Photograph from an automated digital microscope: urine filter membrane, 4× objective.
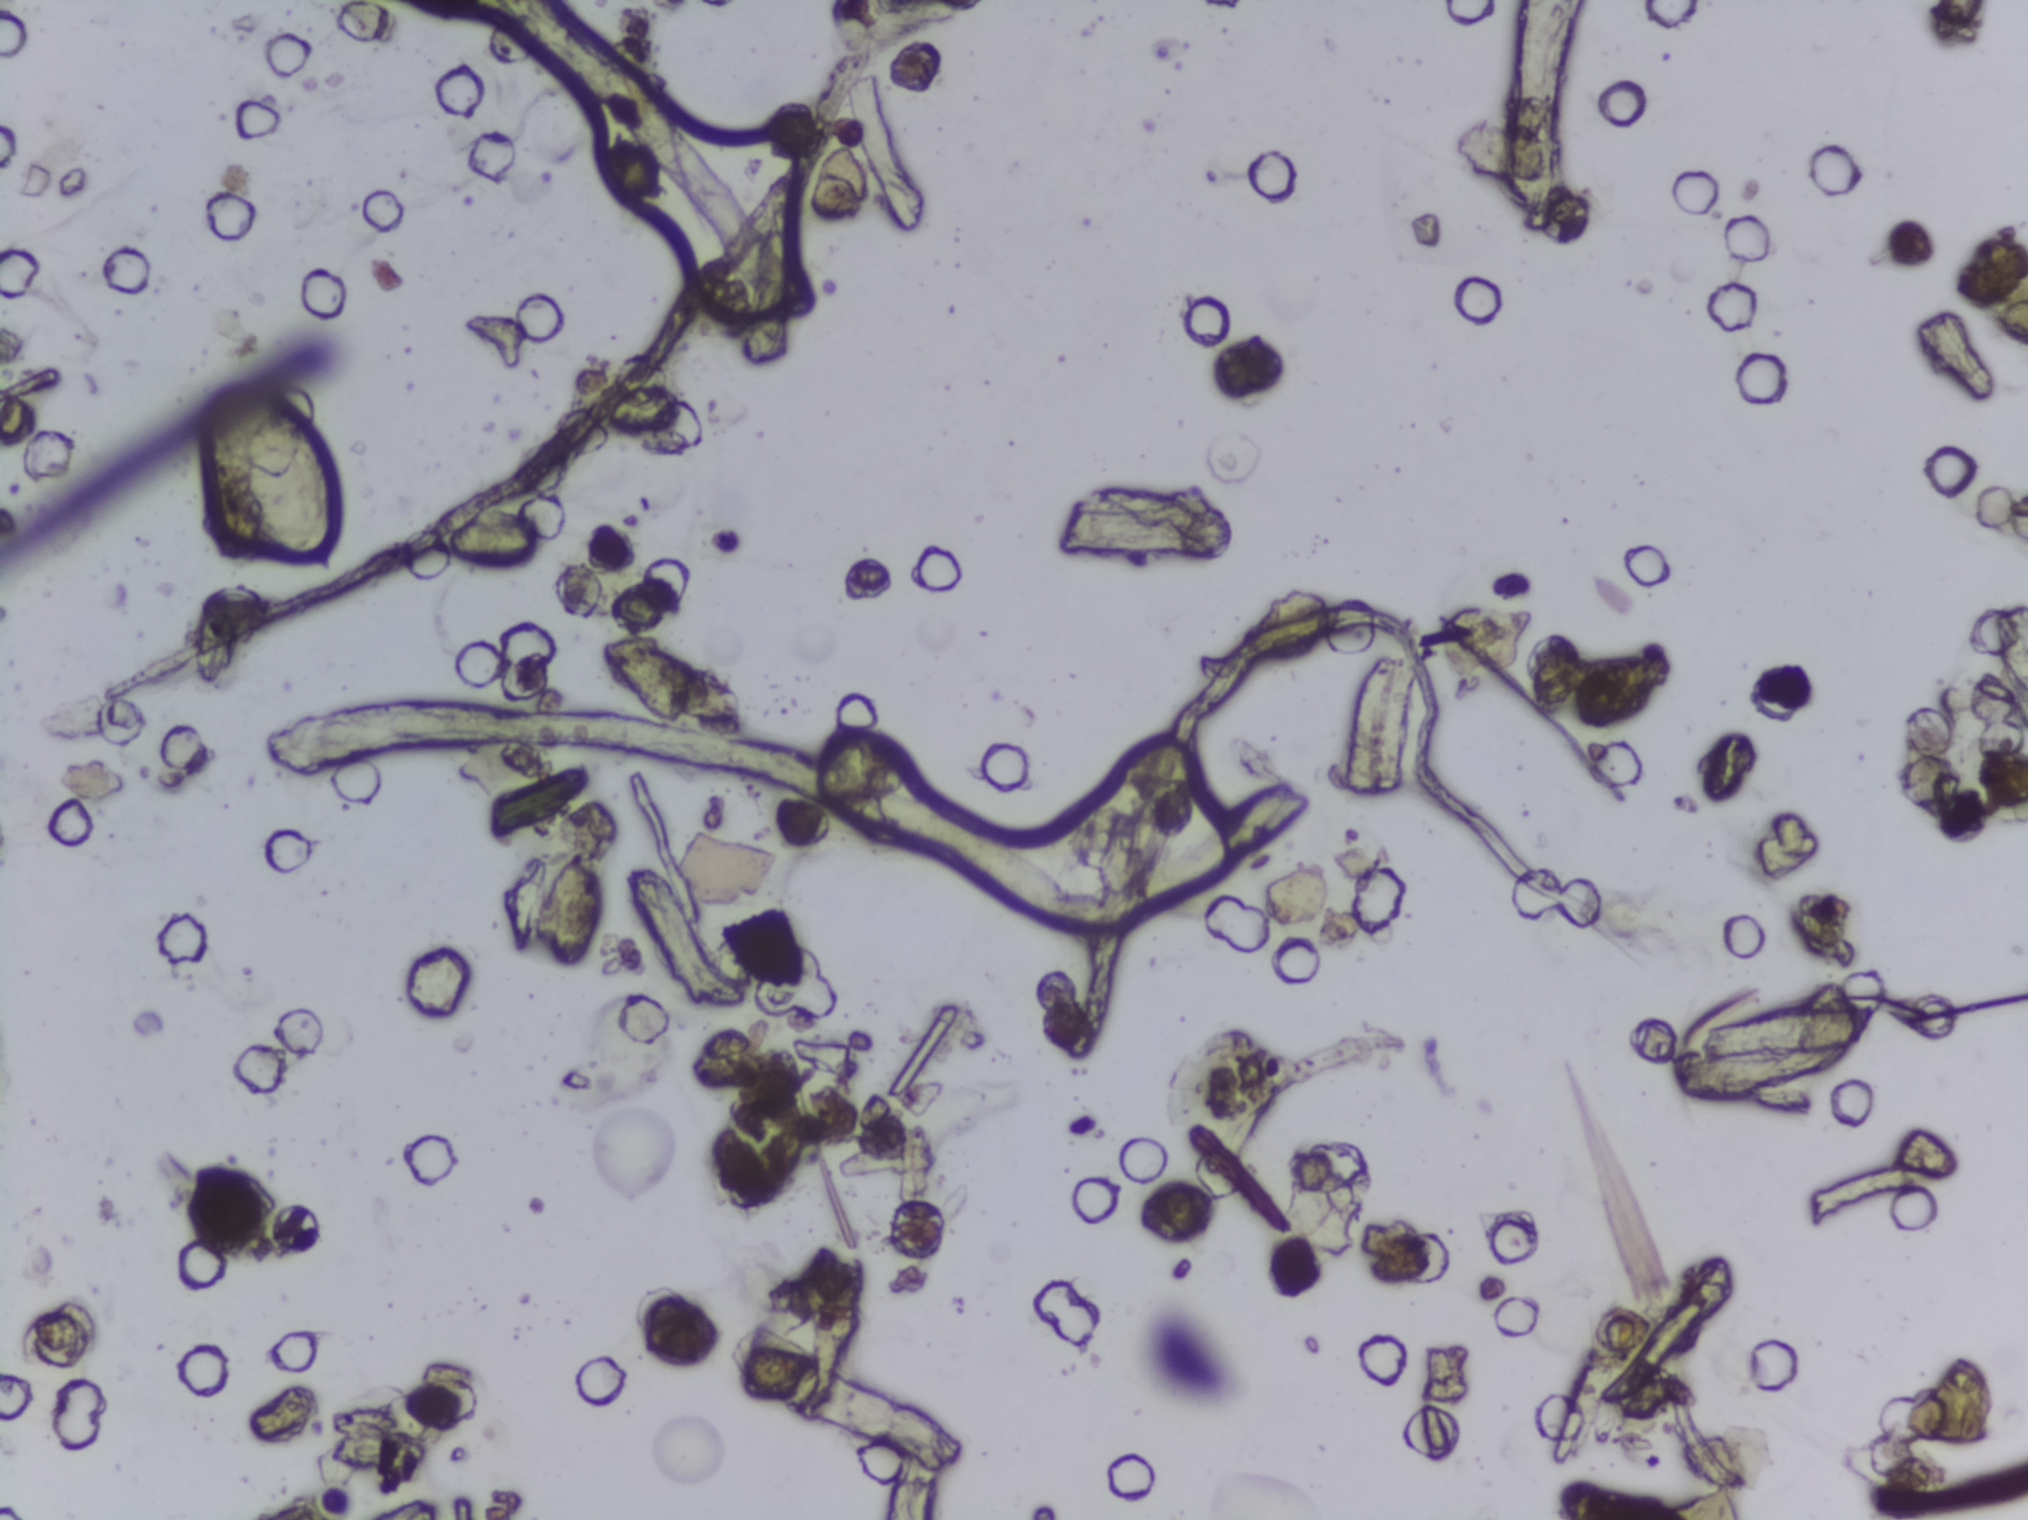
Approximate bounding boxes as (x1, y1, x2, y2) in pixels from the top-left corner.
Schistosoma eggs are outlined in the expert annotation at (198, 384, 335, 572). The marked pixels themselves, not the box around them, cover about 0.6% of the image. Eggs that touch can end up inside the same outlined area.